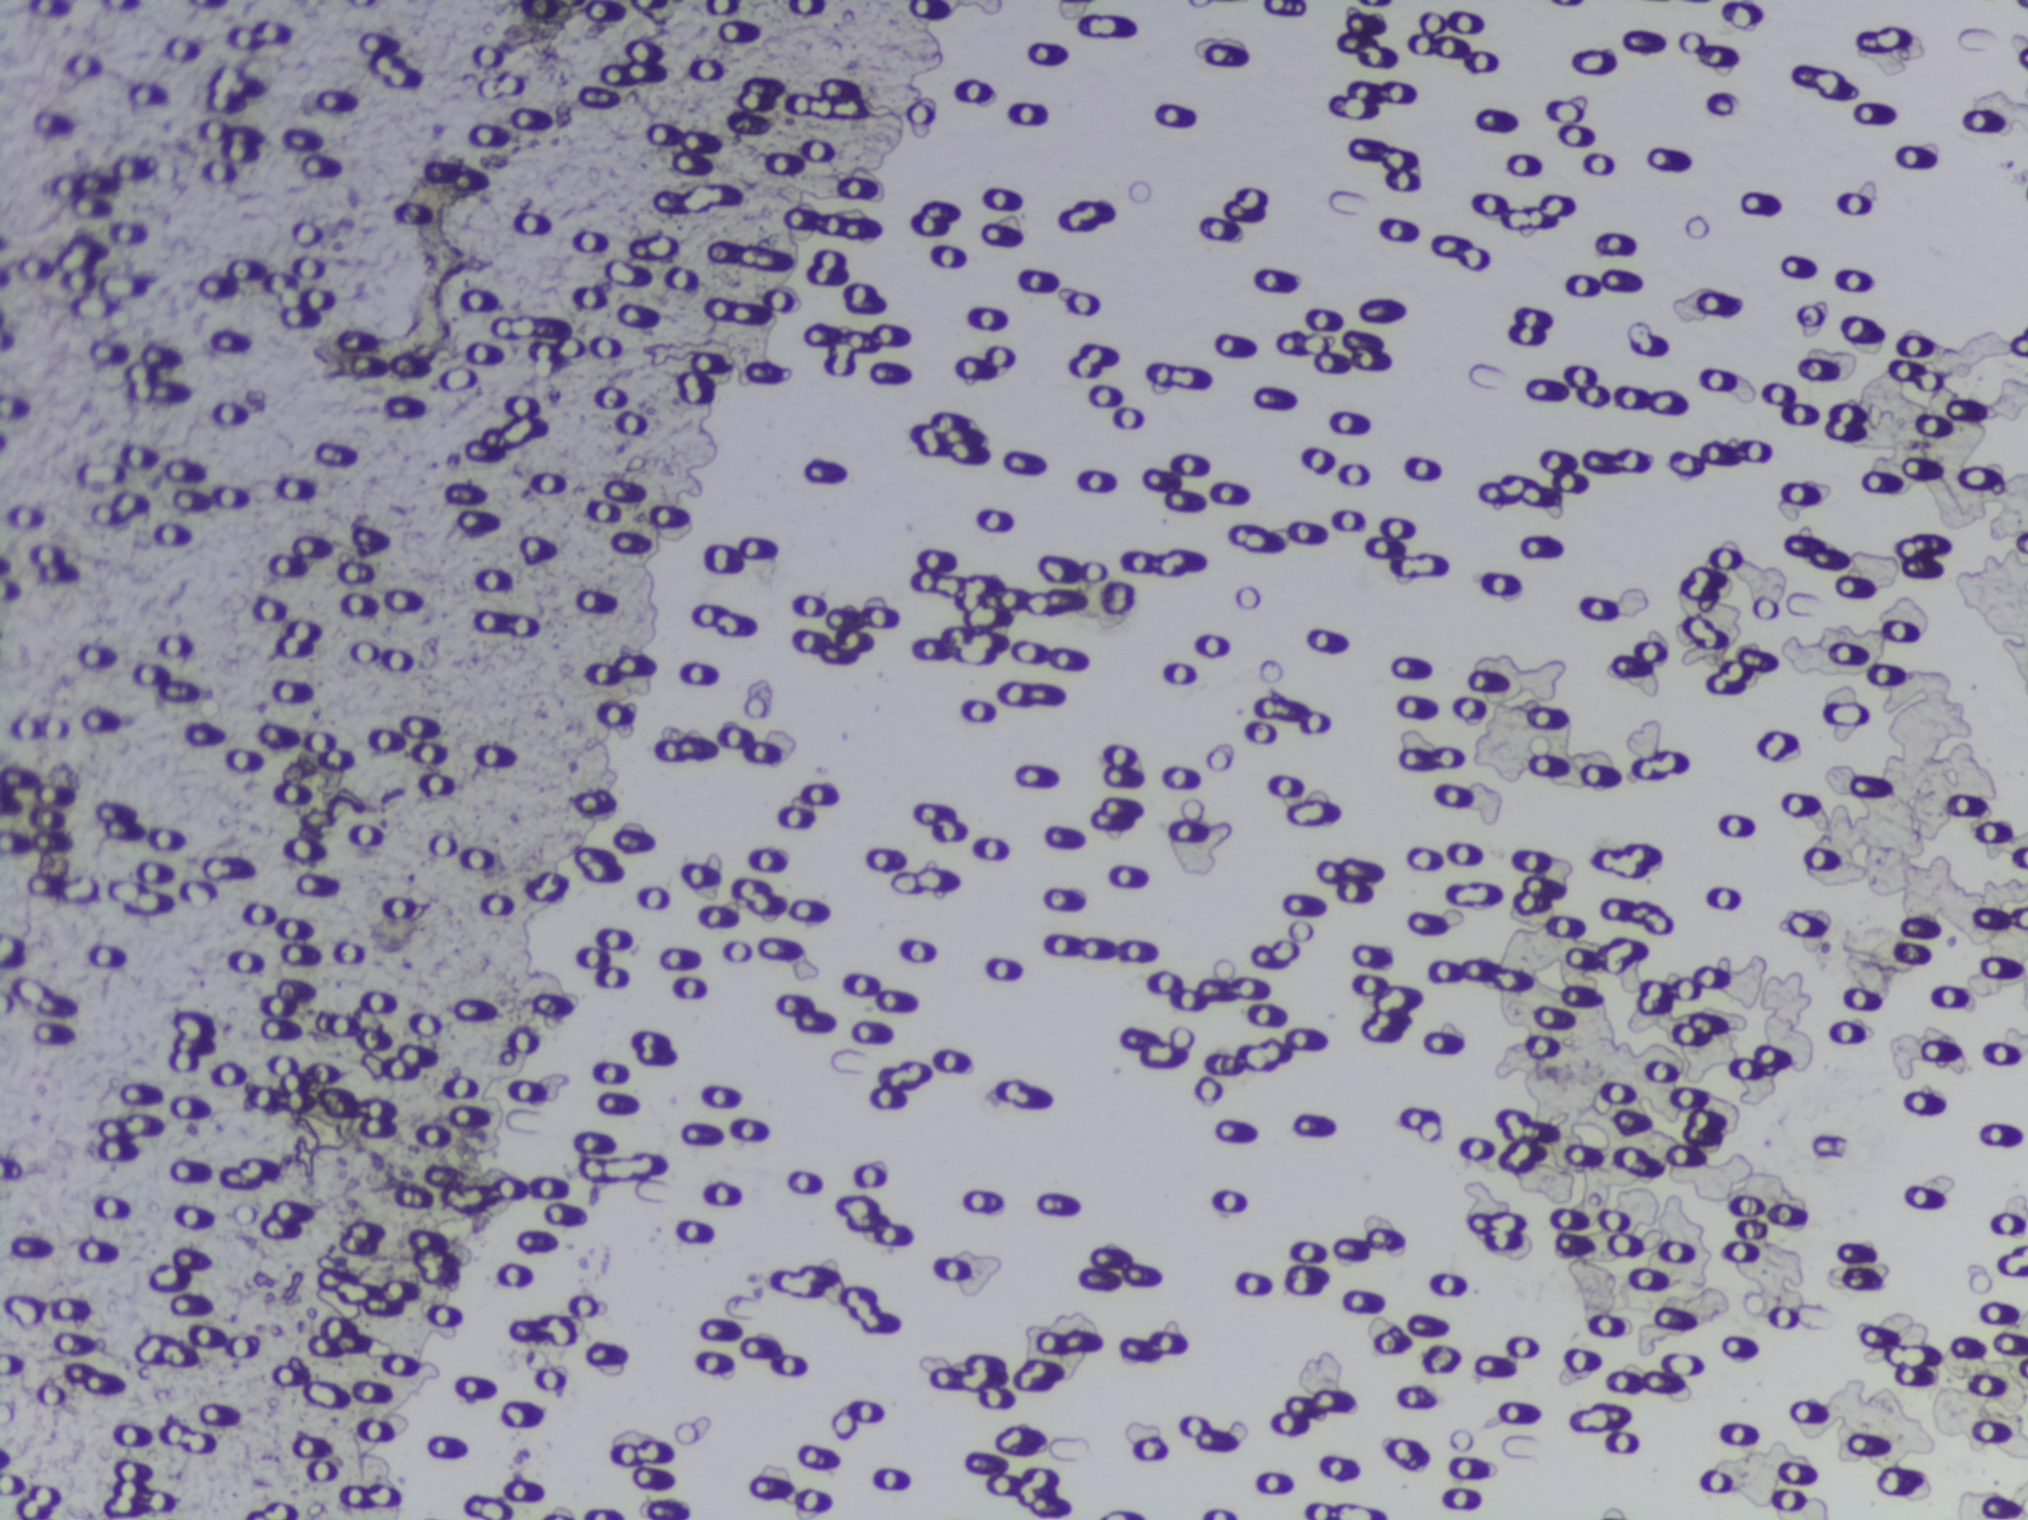
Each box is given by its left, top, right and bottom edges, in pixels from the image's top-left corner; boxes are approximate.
Schistosoma eggs: none outlined.
Photomicrograph of a urine filtration membrane, 4× objective.